One field of view of a urine filter membrane, 4× objective, 2028 × 1520 pixels.
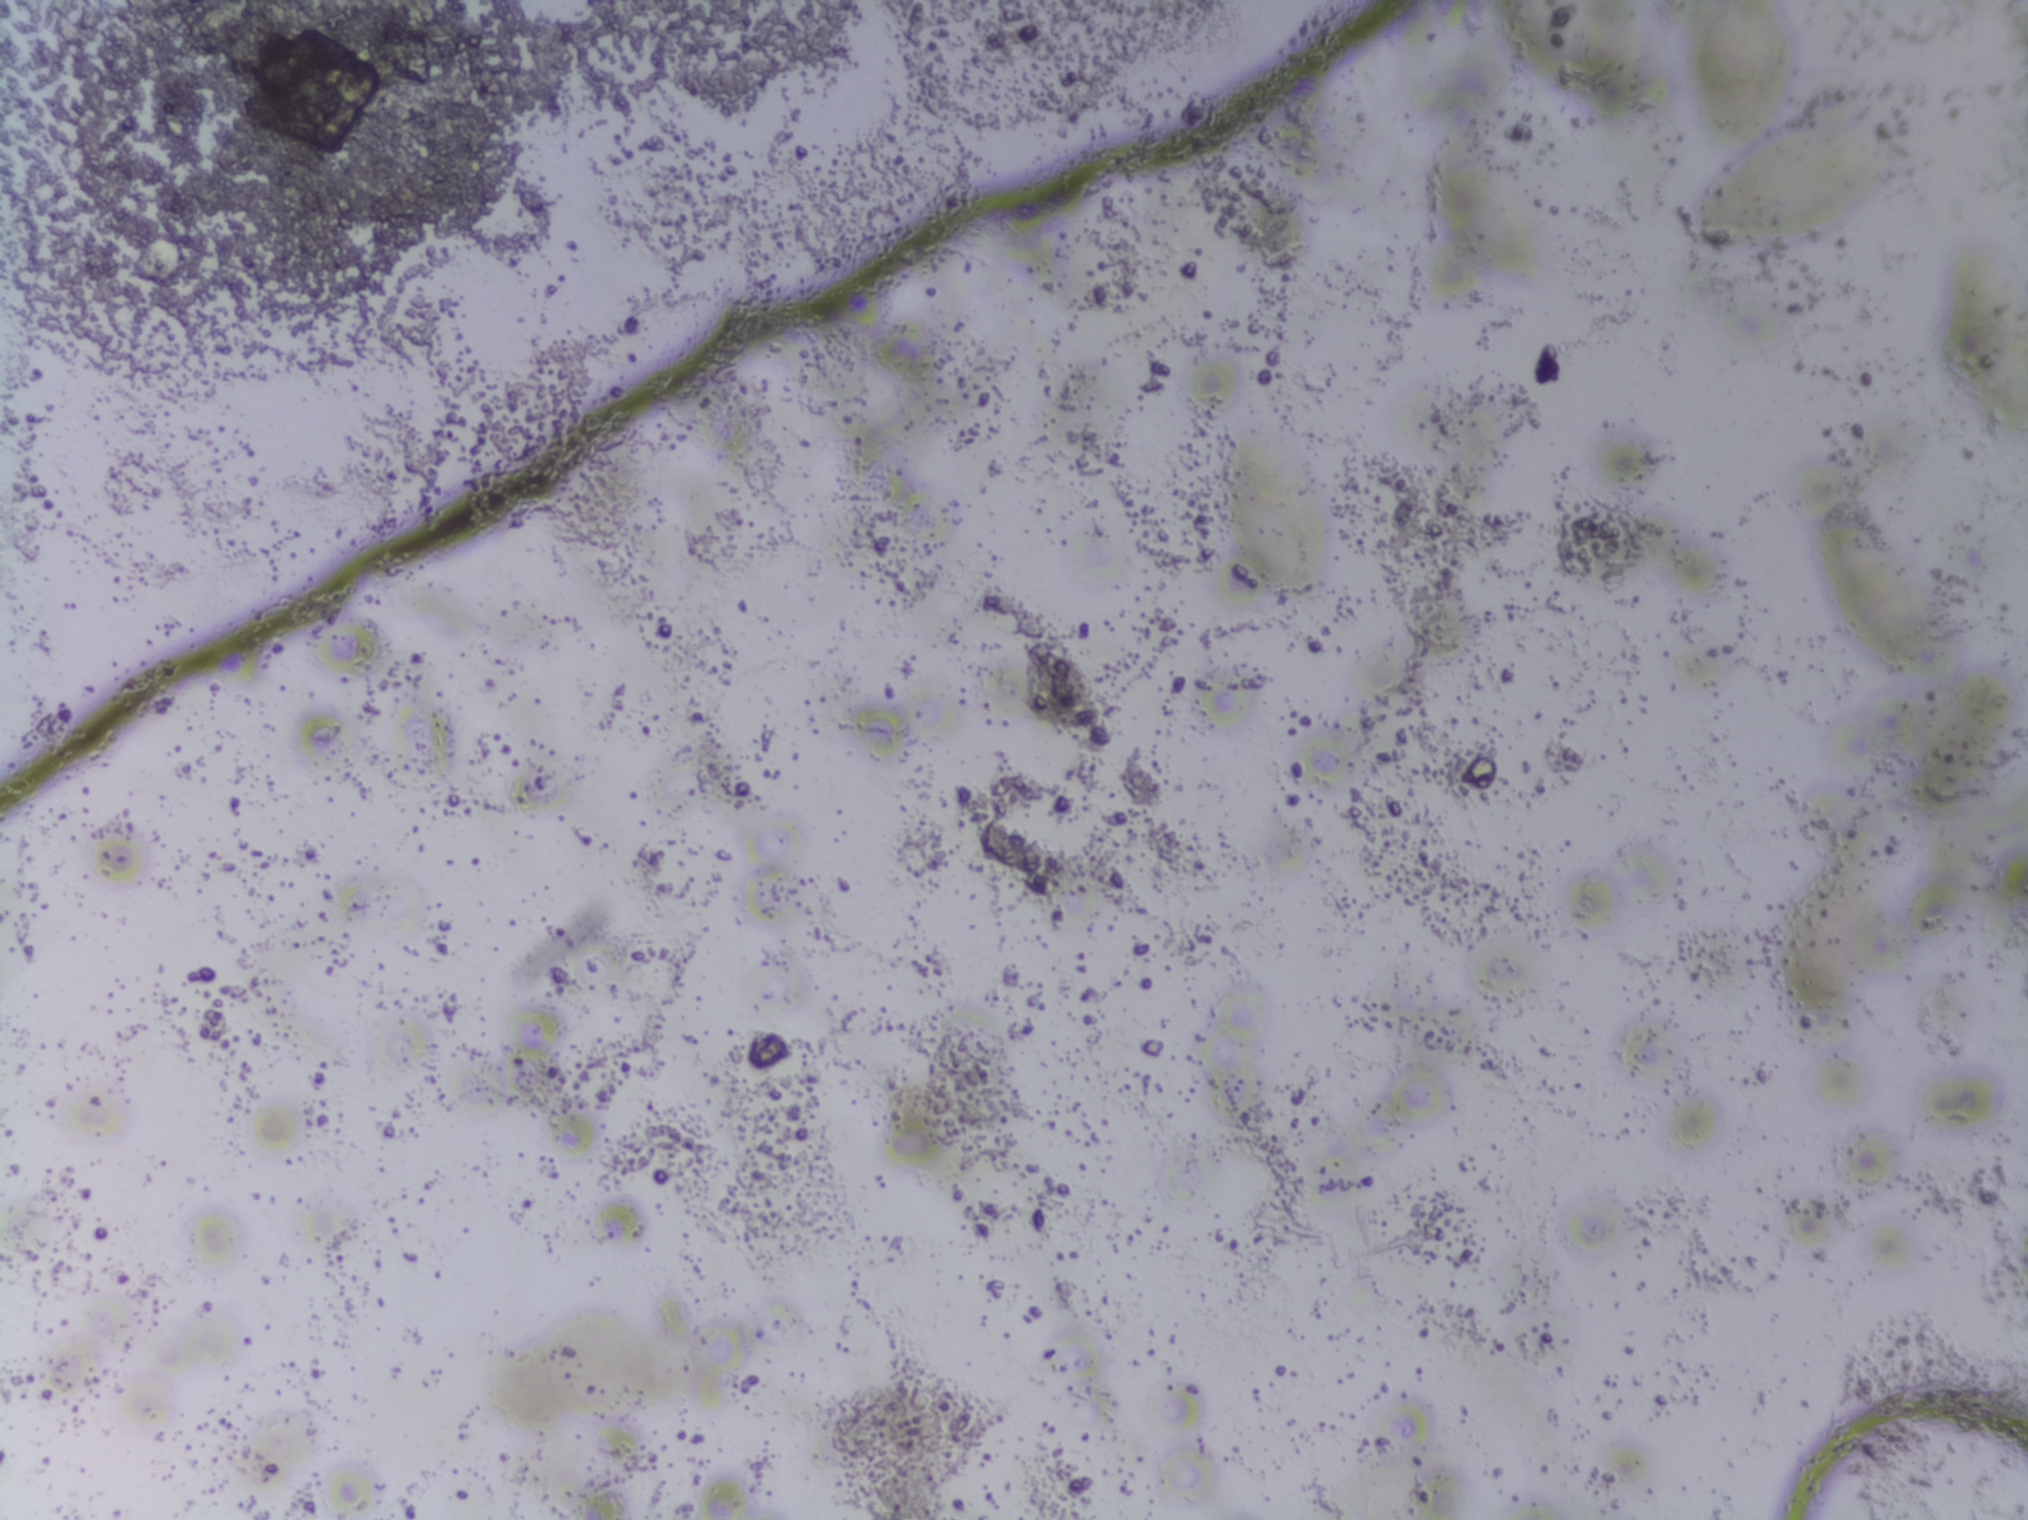
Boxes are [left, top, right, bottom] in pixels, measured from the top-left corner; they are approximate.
Schistosoma eggs: none outlined.